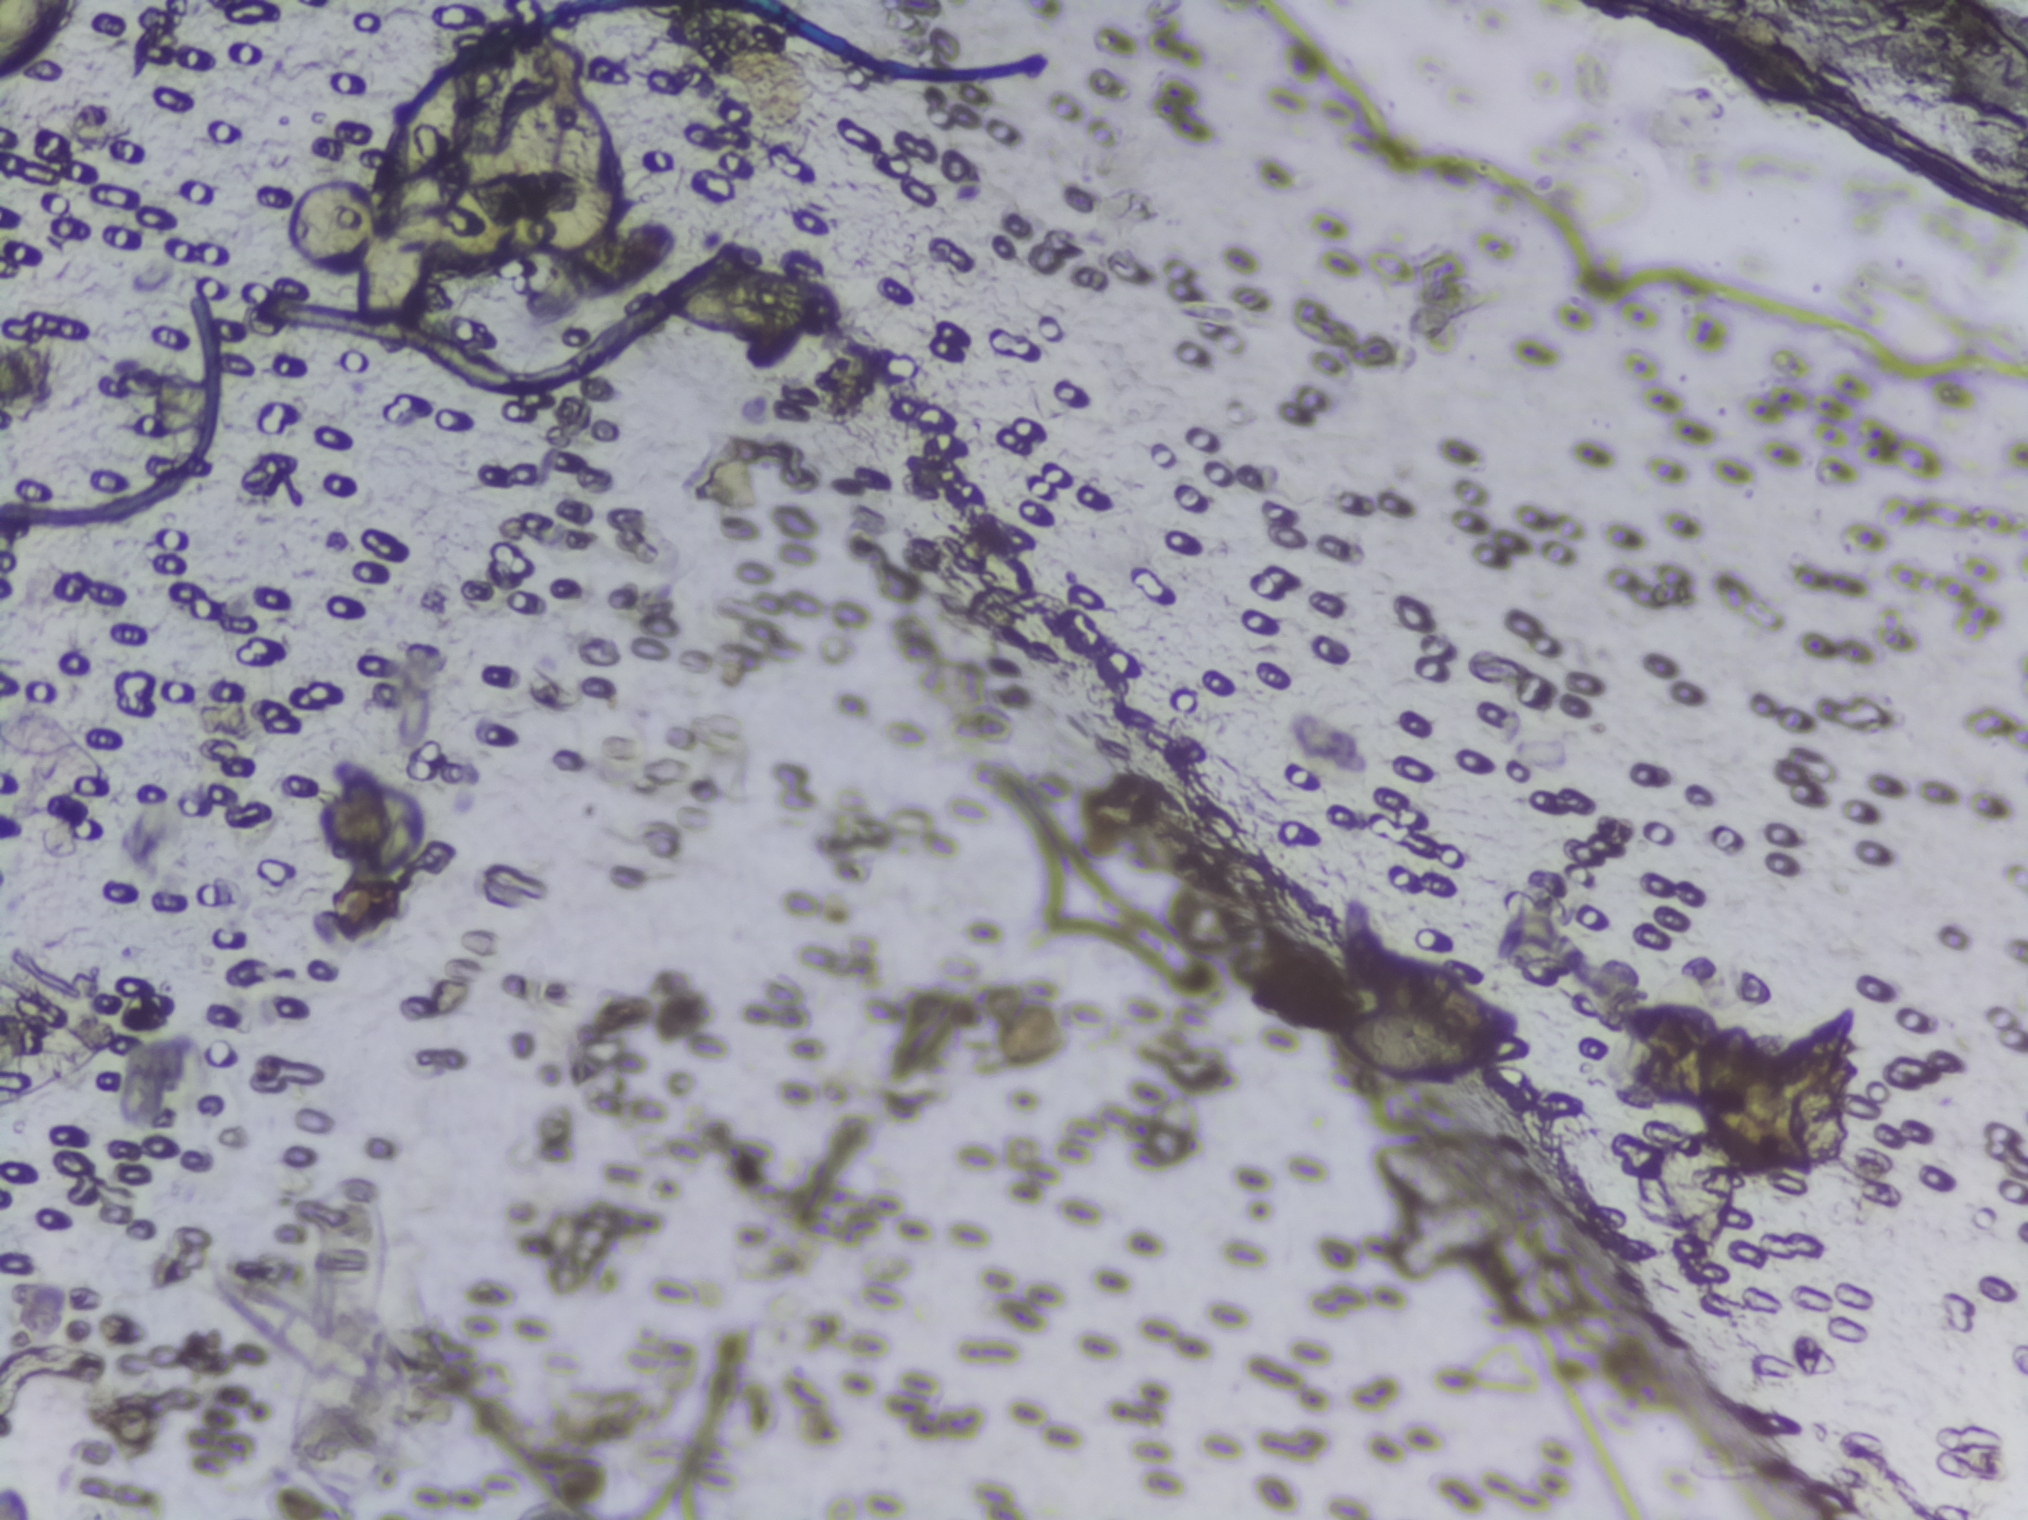
One field of view of a urine filter membrane, 4× objective, 2028 × 1520 pixels. Field of view: about 1.5 mm wide and 1.1 mm high.
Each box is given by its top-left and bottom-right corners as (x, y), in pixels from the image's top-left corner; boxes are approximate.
Findings: three areas outlined as Schistosoma eggs. Locations, left to right: top-left (0, 0), bottom-right (72, 76) (reaching the left and top edges of the frame); top-left (667, 266), bottom-right (846, 346); top-left (1327, 1004), bottom-right (1536, 1077). Eggs that touch can end up inside the same outlined area. A marked egg may occasionally be S. mansoni rather than S. haematobium.